Urine filter membrane photographed through a 4× microscope objective.
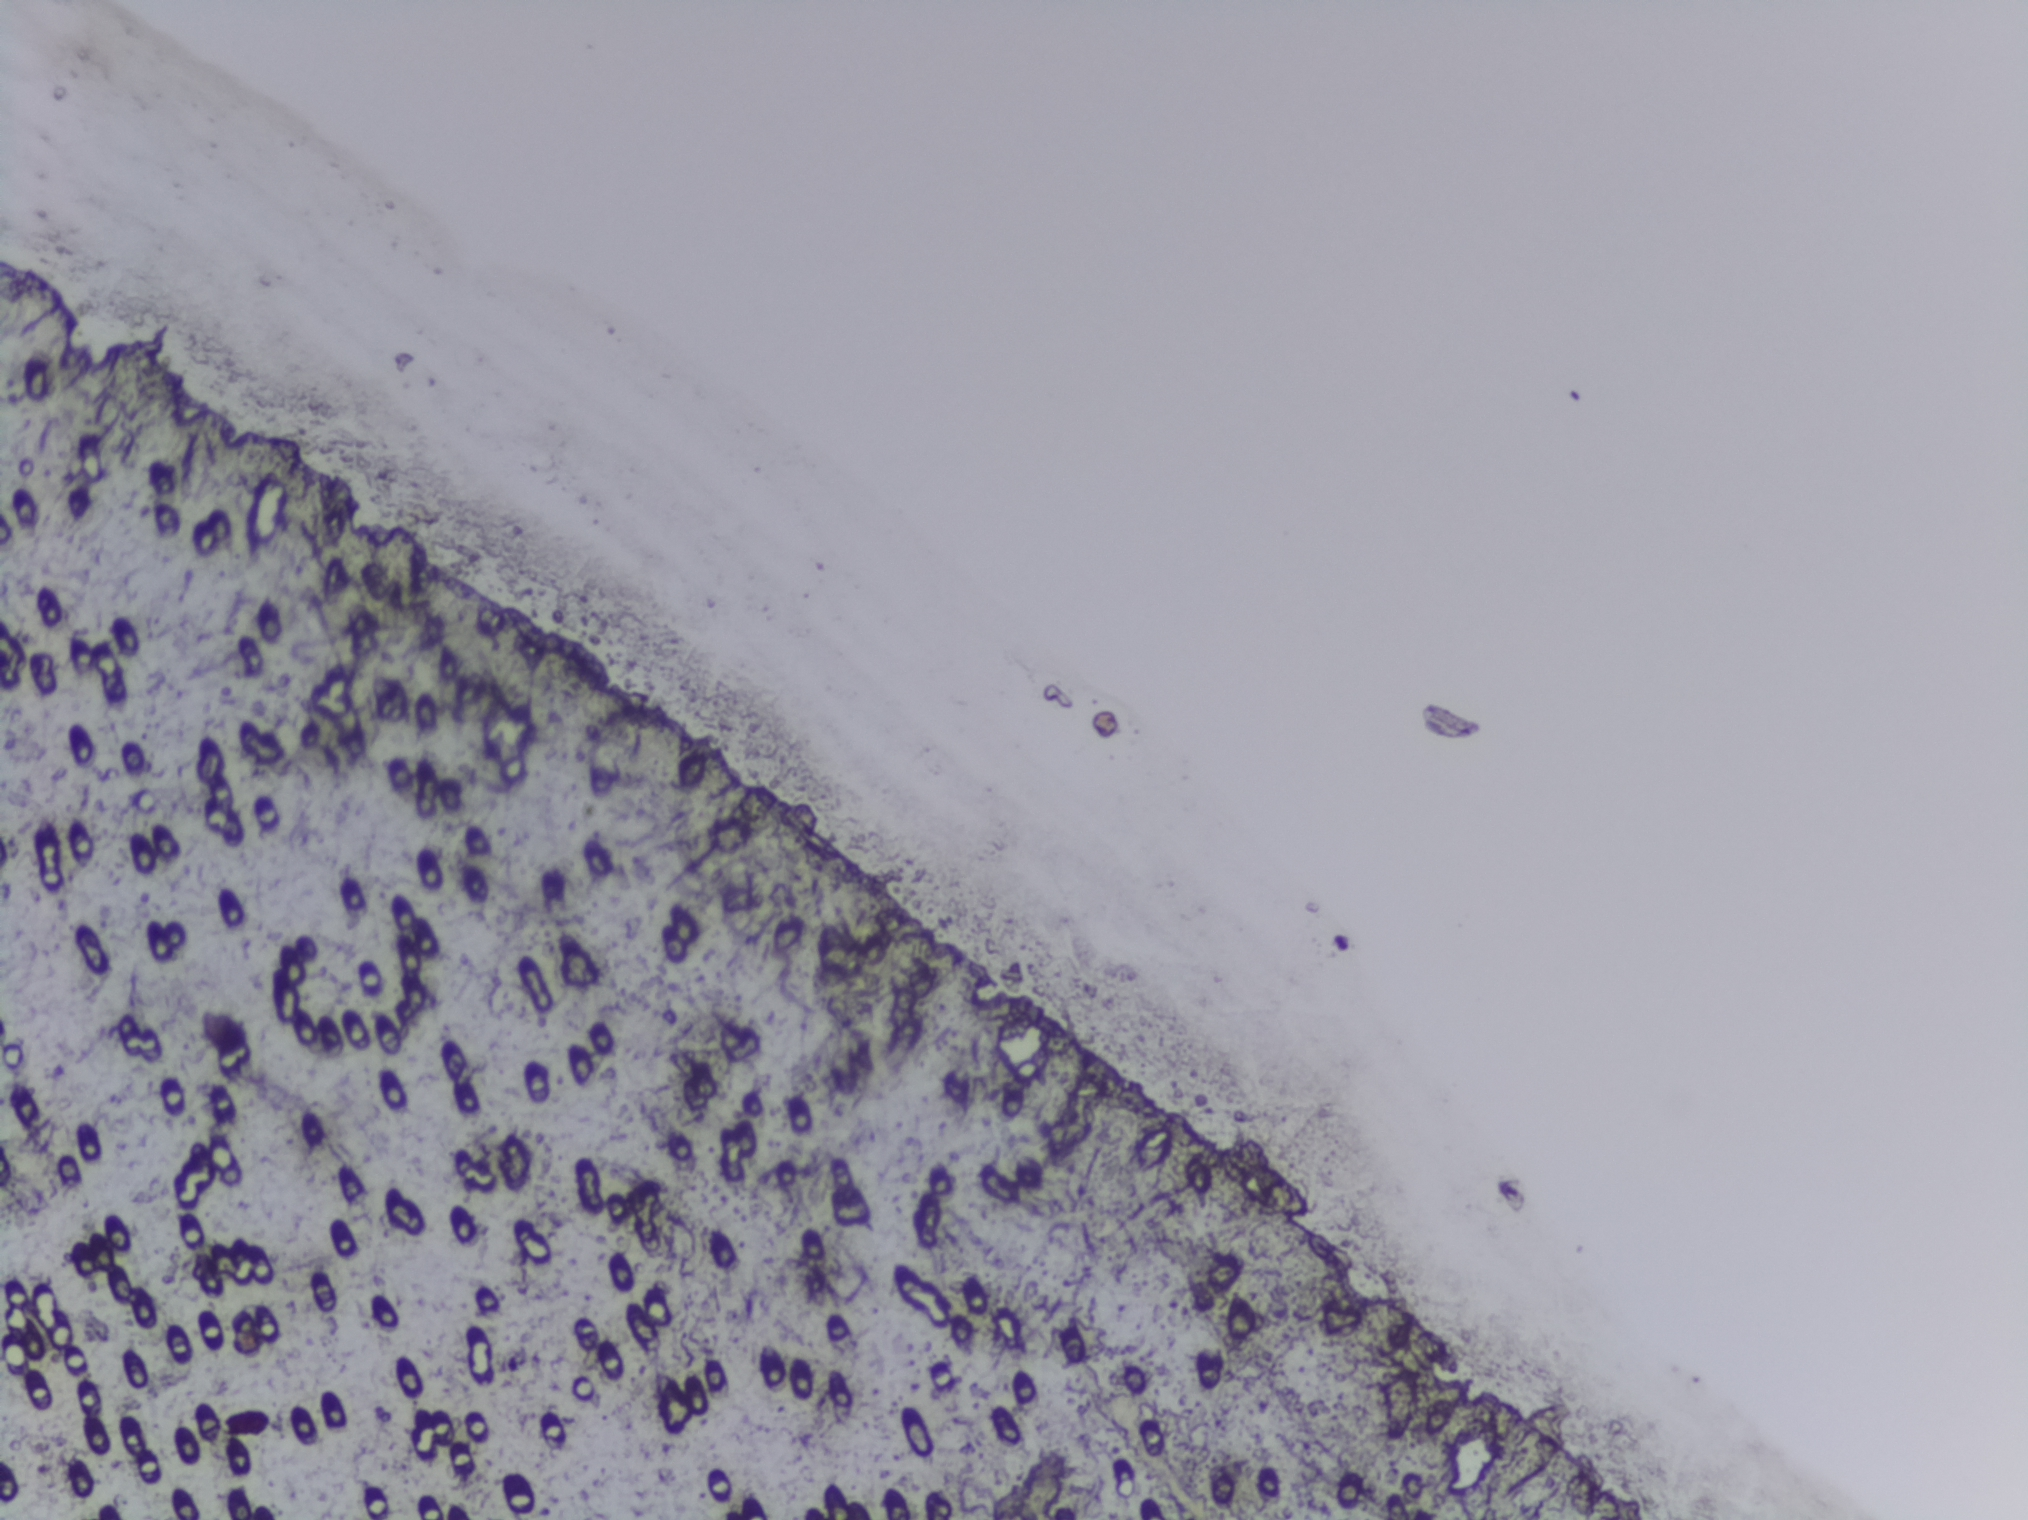
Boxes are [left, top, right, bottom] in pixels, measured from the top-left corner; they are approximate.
Schistosoma eggs: none outlined.